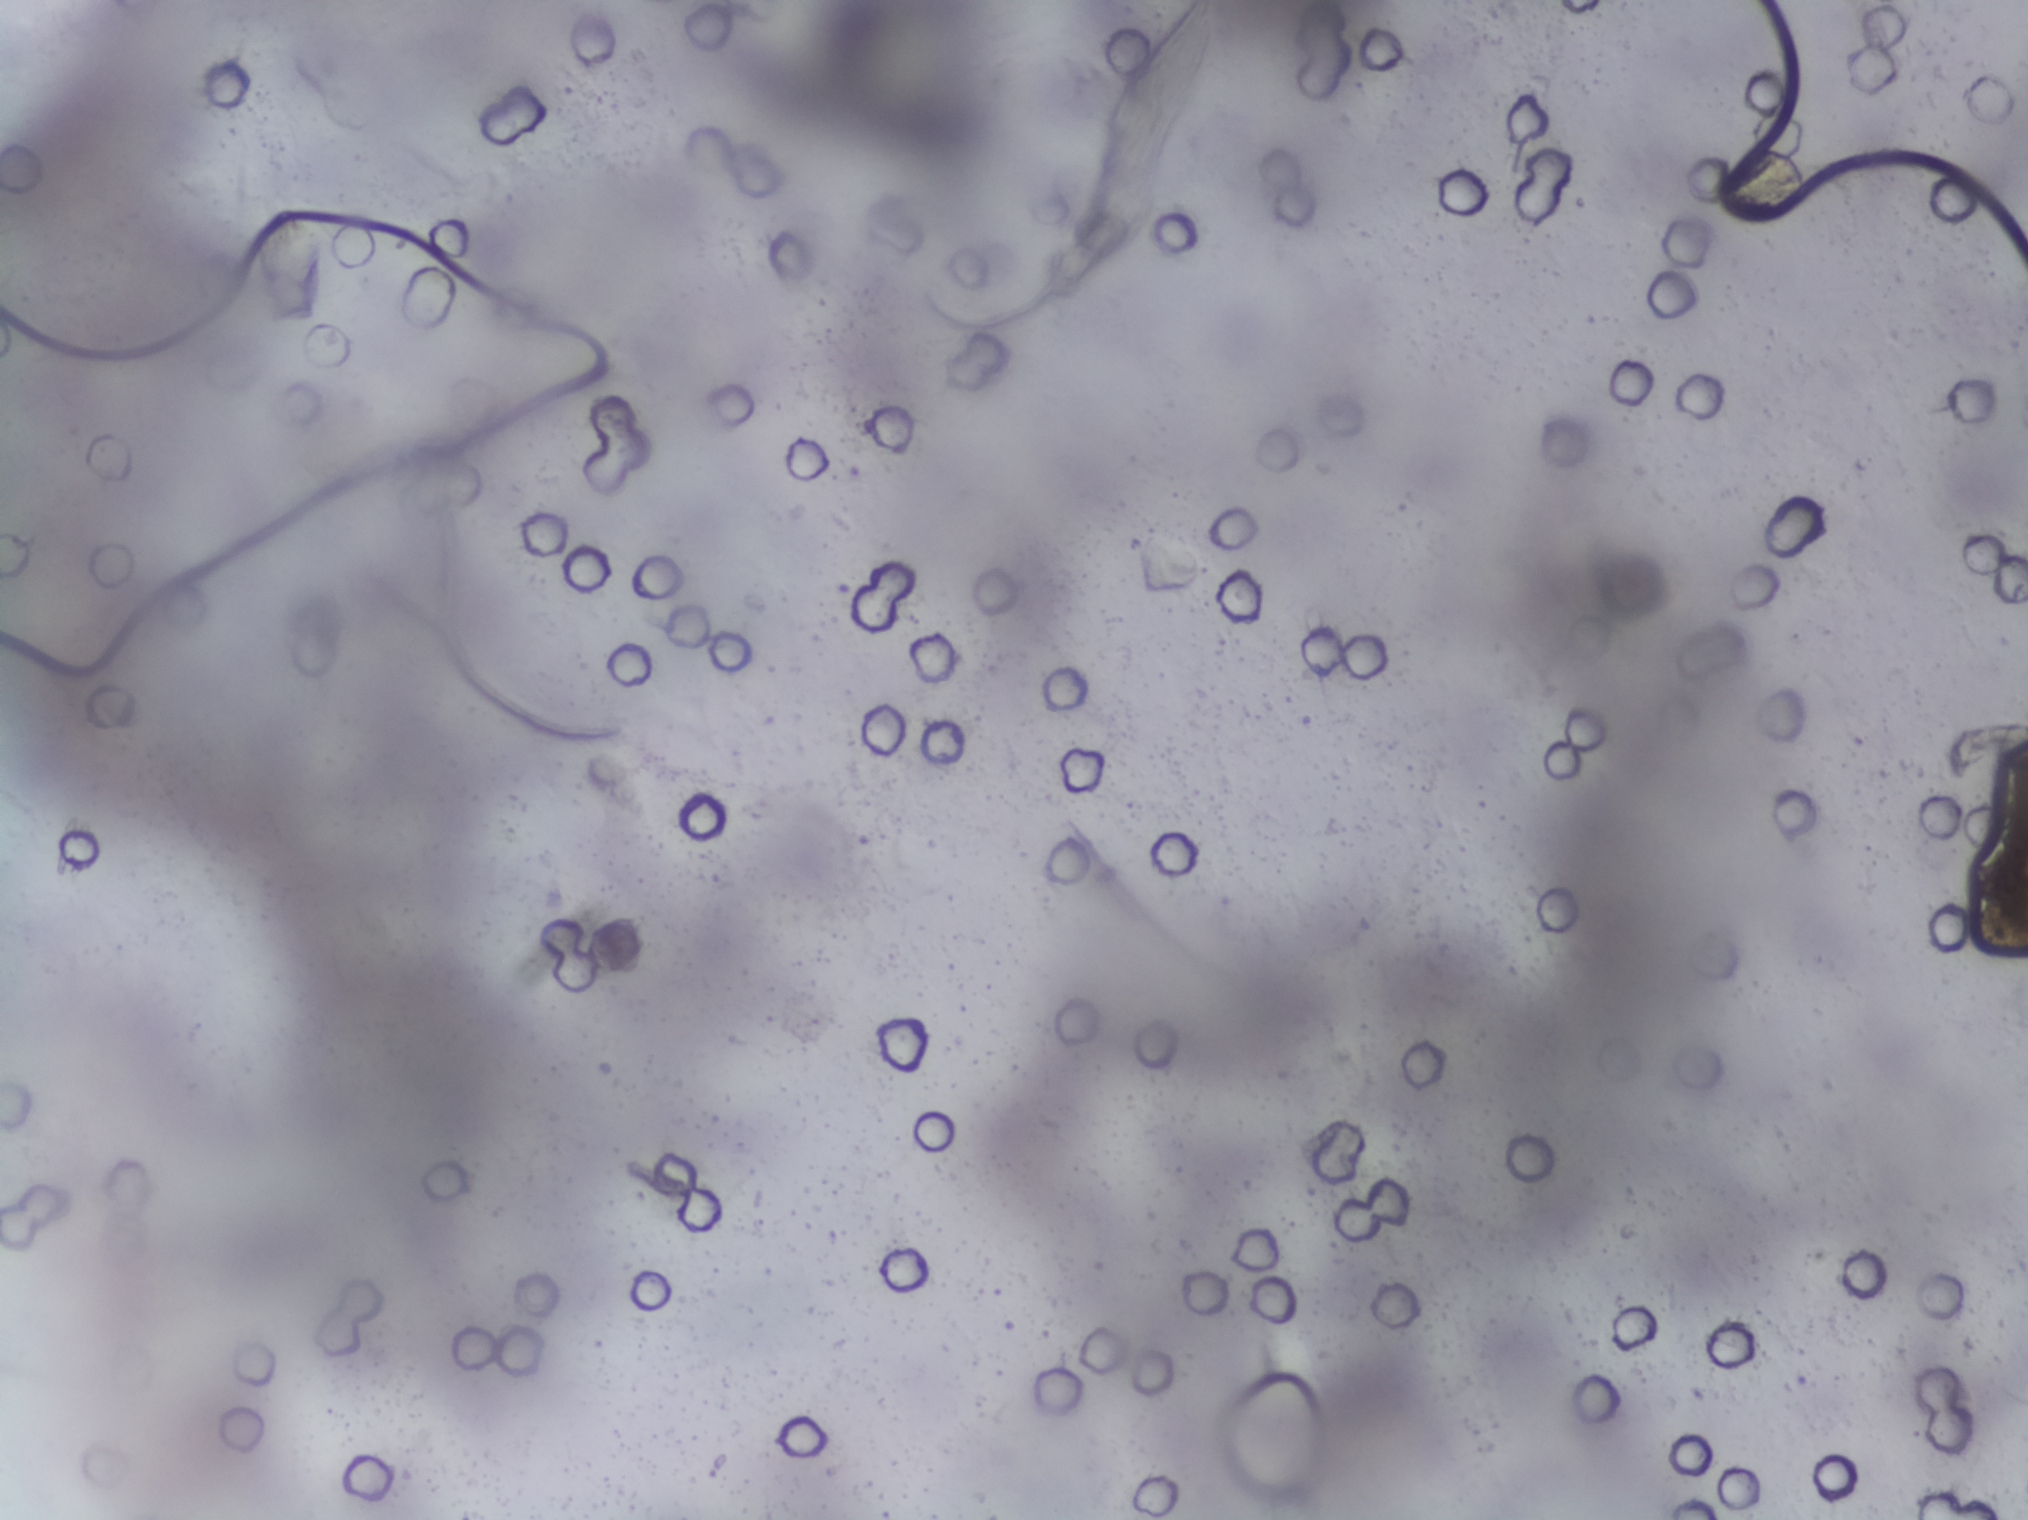
Microscope photograph (4× objective) of a membrane that a urine sample was filtered through.
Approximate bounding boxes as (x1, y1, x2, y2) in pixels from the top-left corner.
No Schistosoma egg is outlined in this image's expert annotation.